Microscope photograph (4× objective) of a membrane that a urine sample was filtered through.
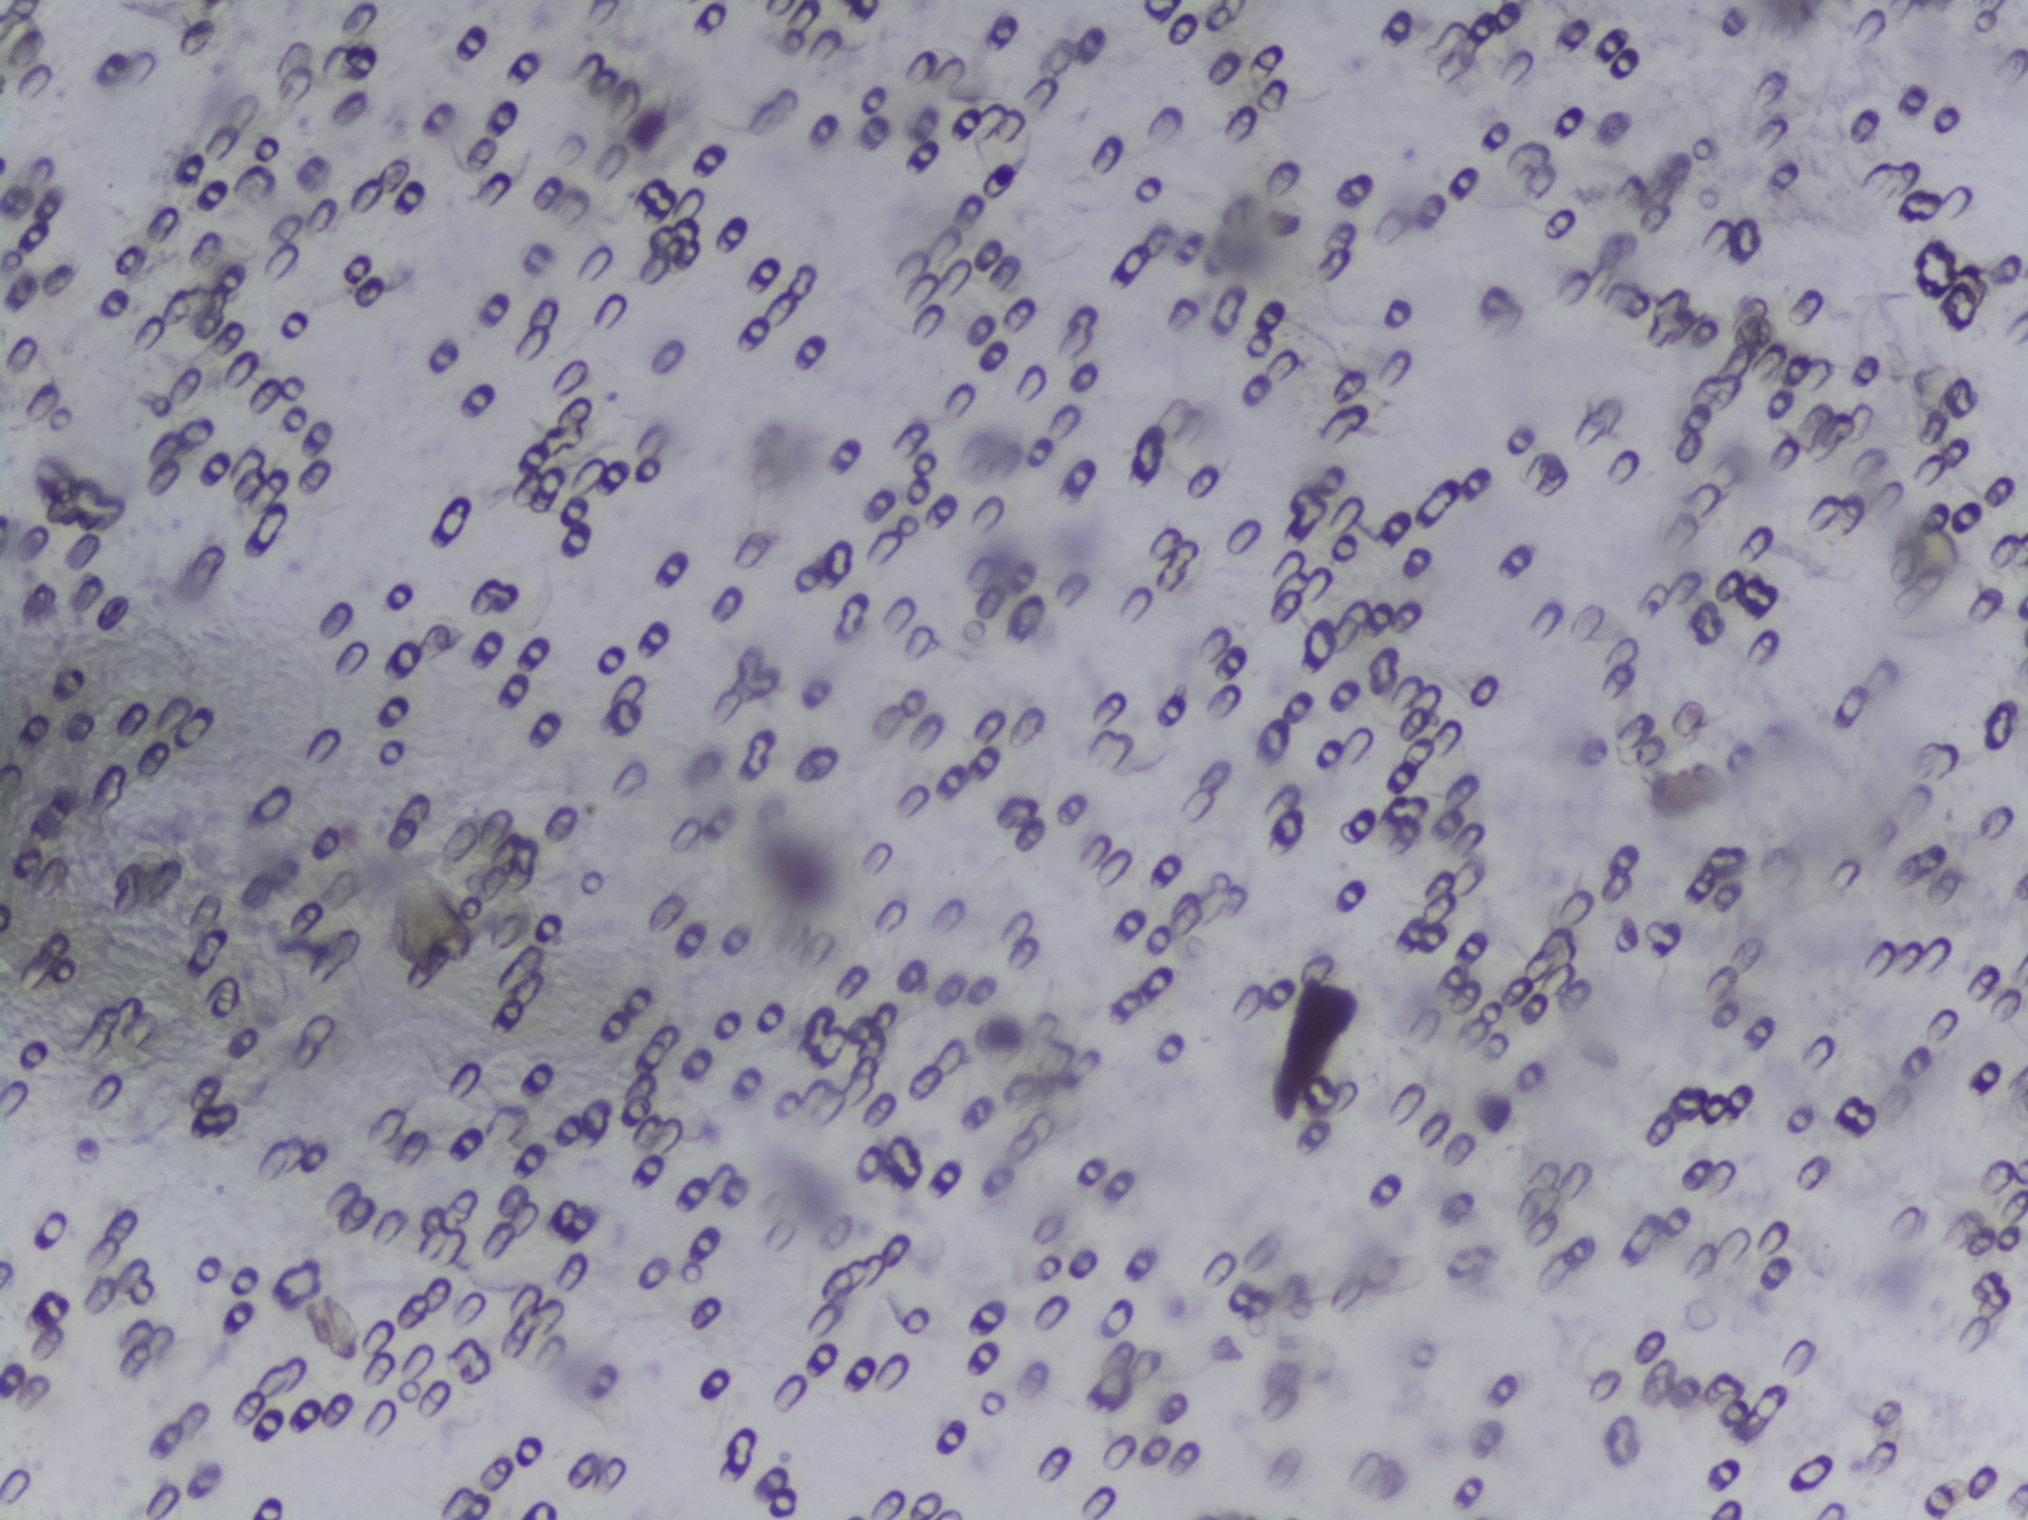
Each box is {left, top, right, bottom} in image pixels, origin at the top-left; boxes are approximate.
The expert annotation marks no Schistosoma egg in this field of view.